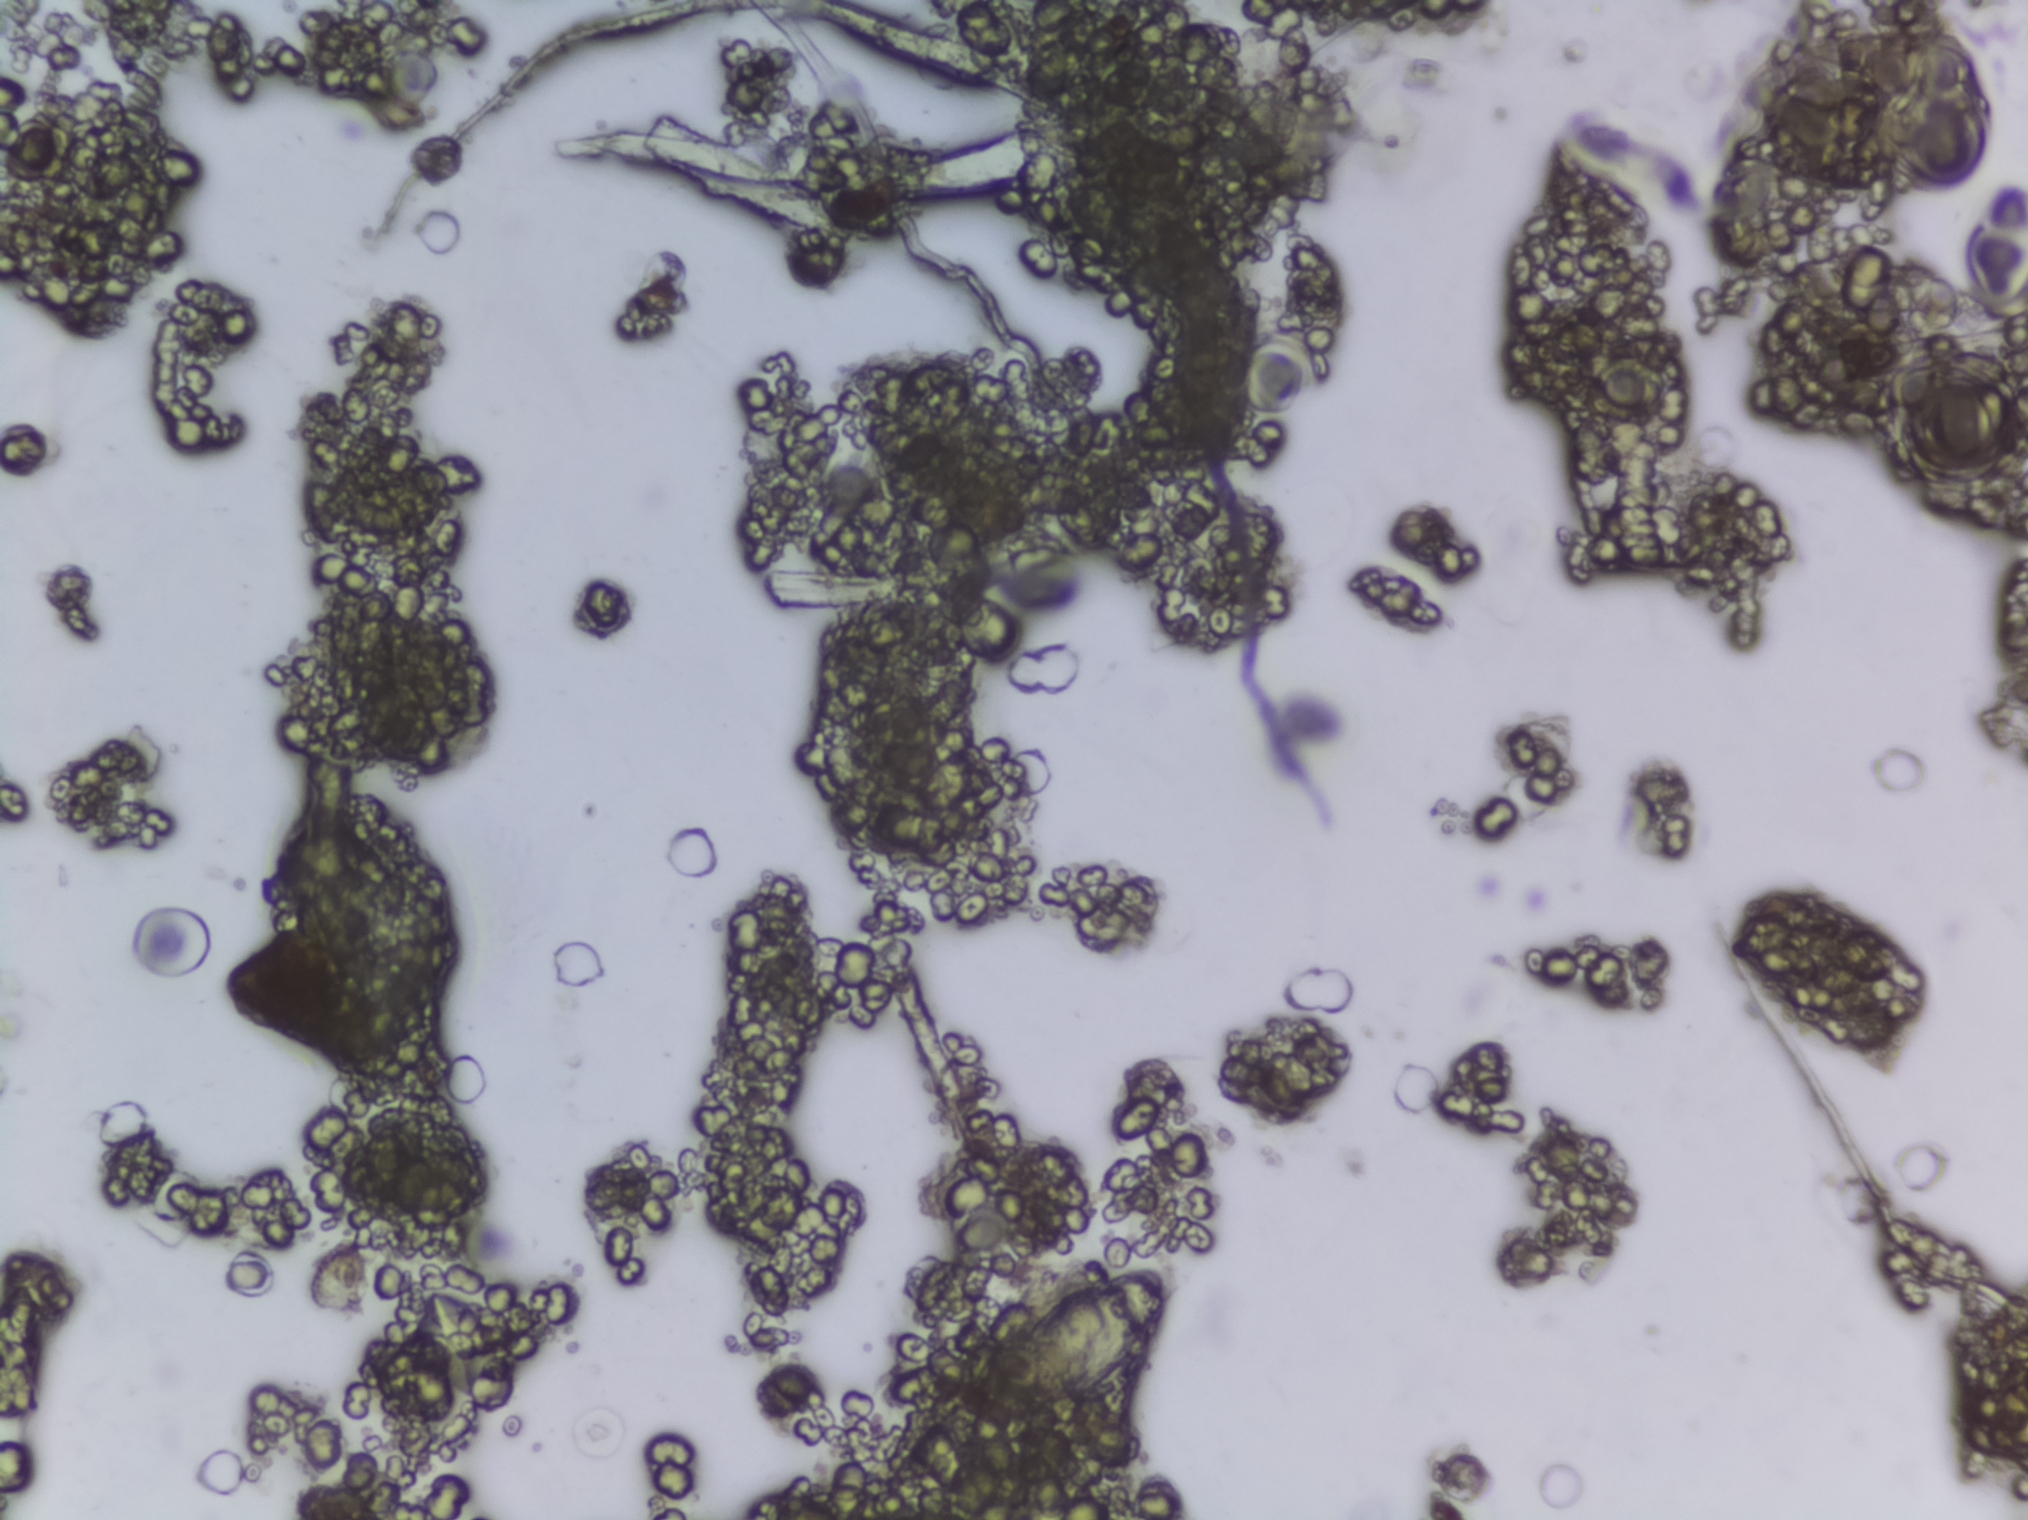
One field of view of a urine filter membrane, 4× objective, 2028 × 1520 pixels.
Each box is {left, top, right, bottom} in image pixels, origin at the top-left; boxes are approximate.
Schistosoma eggs are outlined in one area of this image: {985, 1262, 1169, 1420}. An outlined area can hold more than one egg.